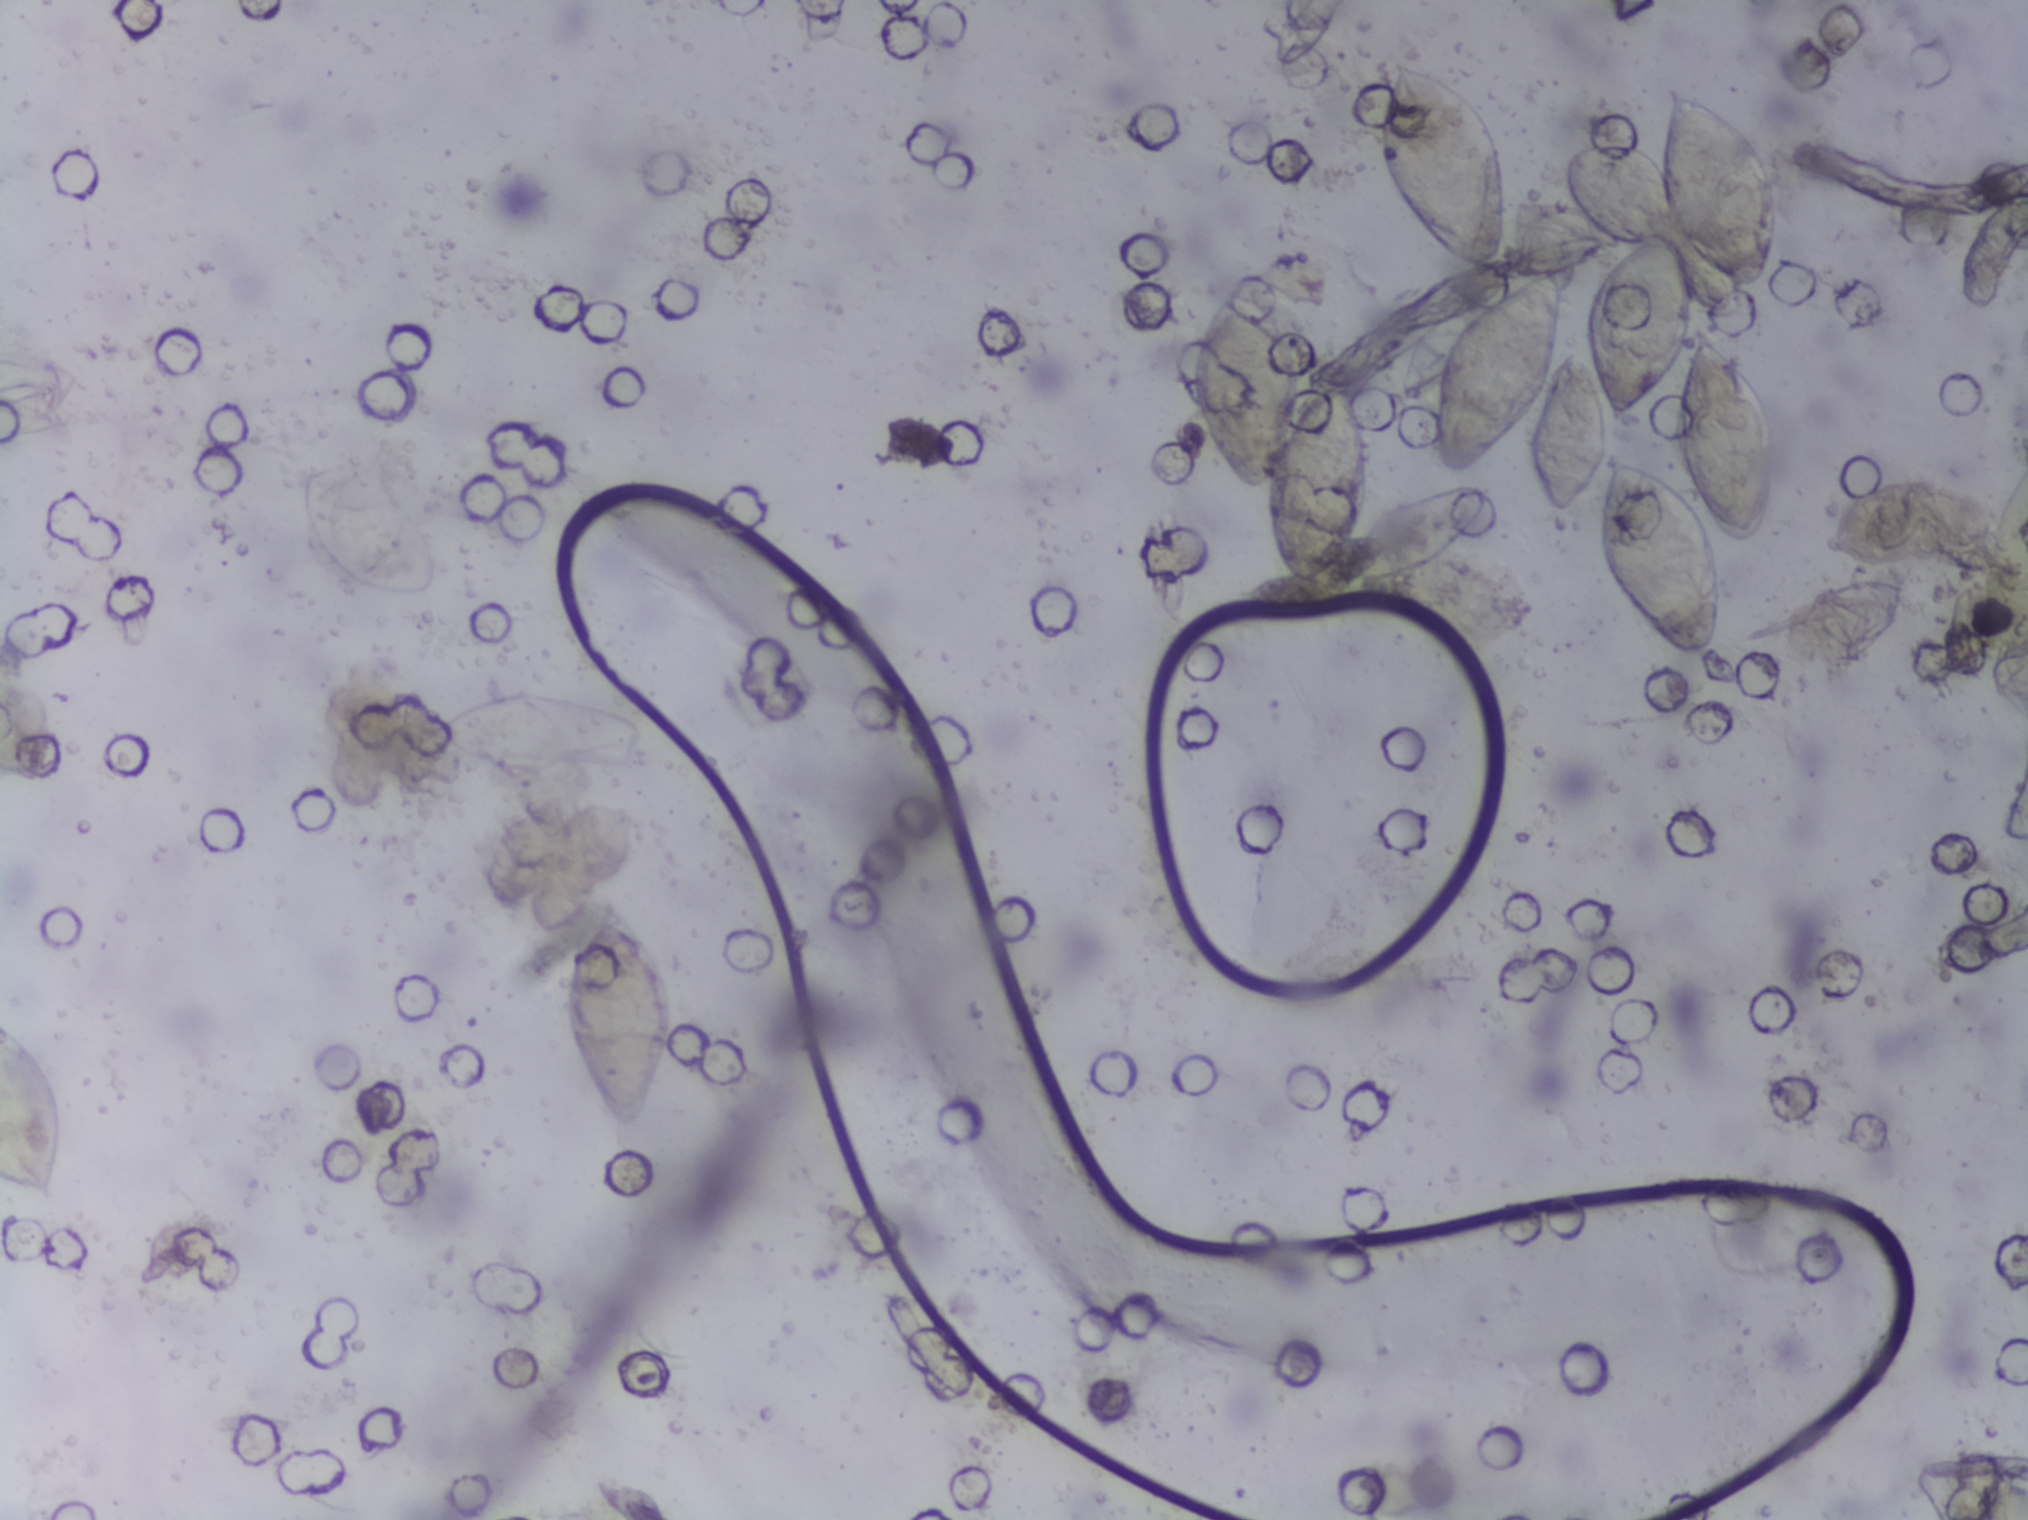
Photograph from an automated digital microscope: urine filter membrane, 4× objective.
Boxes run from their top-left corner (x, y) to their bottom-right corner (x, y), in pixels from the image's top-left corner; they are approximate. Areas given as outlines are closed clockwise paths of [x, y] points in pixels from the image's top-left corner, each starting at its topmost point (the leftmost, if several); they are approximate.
Outlined Schistosoma egg areas, left to right:
1. box (0, 1015) to (64, 1212) (reaching the left edge of the frame)
2. box (298, 462) to (436, 592)
3. box (421, 683) to (648, 772)
4. box (558, 897) to (675, 1138)
5. outline [1247, 263], [1268, 268], [1287, 295], [1305, 338], [1306, 392], [1339, 371], [1356, 374], [1372, 434], [1357, 529], [1397, 502], [1446, 488], [1473, 485], [1484, 500], [1470, 533], [1410, 572], [1366, 584], [1334, 584], [1329, 577], [1323, 582], [1350, 591], [1350, 600], [1313, 617], [1272, 618], [1234, 597], [1241, 583], [1272, 572], [1261, 545], [1261, 493], [1245, 491], [1221, 468], [1197, 410], [1195, 328], [1205, 298] (eggs clustered together)
6. box (1373, 47) to (1512, 274)
7. outline [1665, 73], [1718, 95], [1766, 139], [1778, 157], [1784, 200], [1784, 228], [1770, 257], [1766, 288], [1733, 292], [1692, 267], [1694, 320], [1729, 338], [1764, 382], [1778, 475], [1776, 501], [1759, 540], [1740, 543], [1712, 522], [1726, 566], [1726, 621], [1714, 655], [1697, 663], [1671, 656], [1607, 586], [1599, 557], [1598, 486], [1566, 521], [1547, 514], [1527, 472], [1526, 424], [1504, 452], [1466, 478], [1441, 478], [1427, 458], [1429, 363], [1465, 302], [1512, 283], [1543, 261], [1560, 259], [1560, 352], [1571, 343], [1586, 350], [1589, 296], [1601, 272], [1629, 242], [1667, 224], [1659, 202], [1659, 88] (eggs clustered together)
8. box (1774, 578) to (1904, 667)
9. box (1819, 485) to (2001, 571)
10. box (1907, 1453) to (2027, 1519) (reaching the right and bottom edges of the frame)
The marked pixels themselves, not the boxes and the outlines around them, cover about 8.4% of the image. Eggs that touch can end up inside the same outlined area. Any one outlined egg may, rarely, be S. mansoni rather than S. haematobium.